Microscope photograph (4× objective) of a membrane that a urine sample was filtered through. Field of view: about 1.5 mm wide and 1.1 mm high.
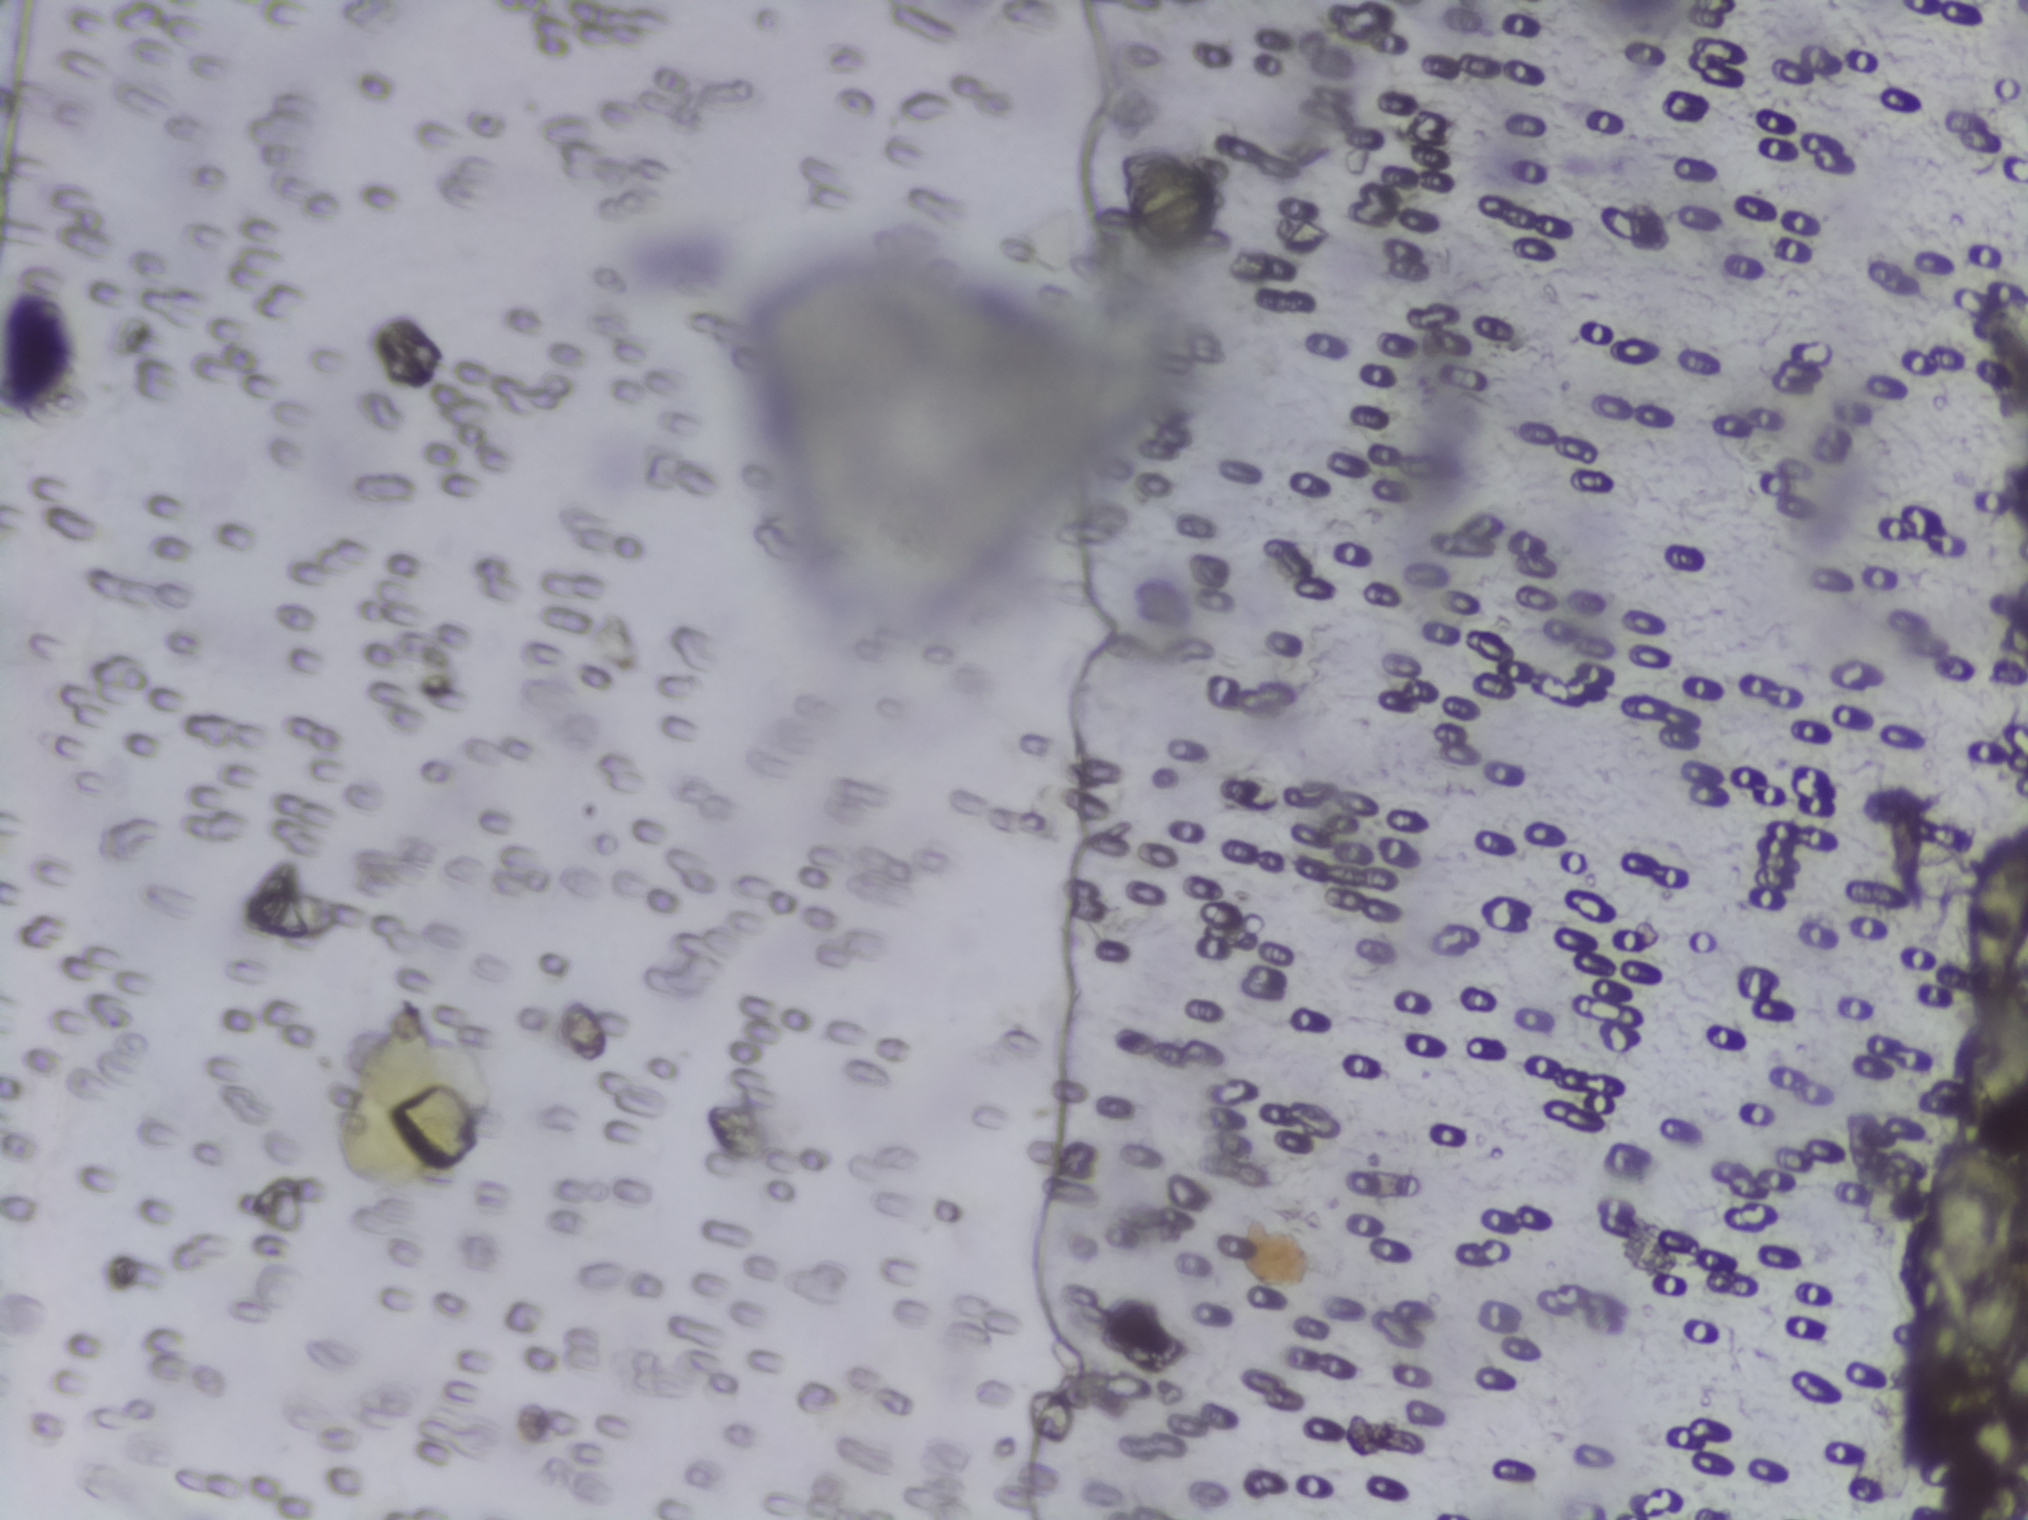
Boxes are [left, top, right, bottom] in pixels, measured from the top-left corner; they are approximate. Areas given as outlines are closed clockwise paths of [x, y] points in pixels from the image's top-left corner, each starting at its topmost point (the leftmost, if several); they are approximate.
The expert annotation marks no Schistosoma egg in this field of view.